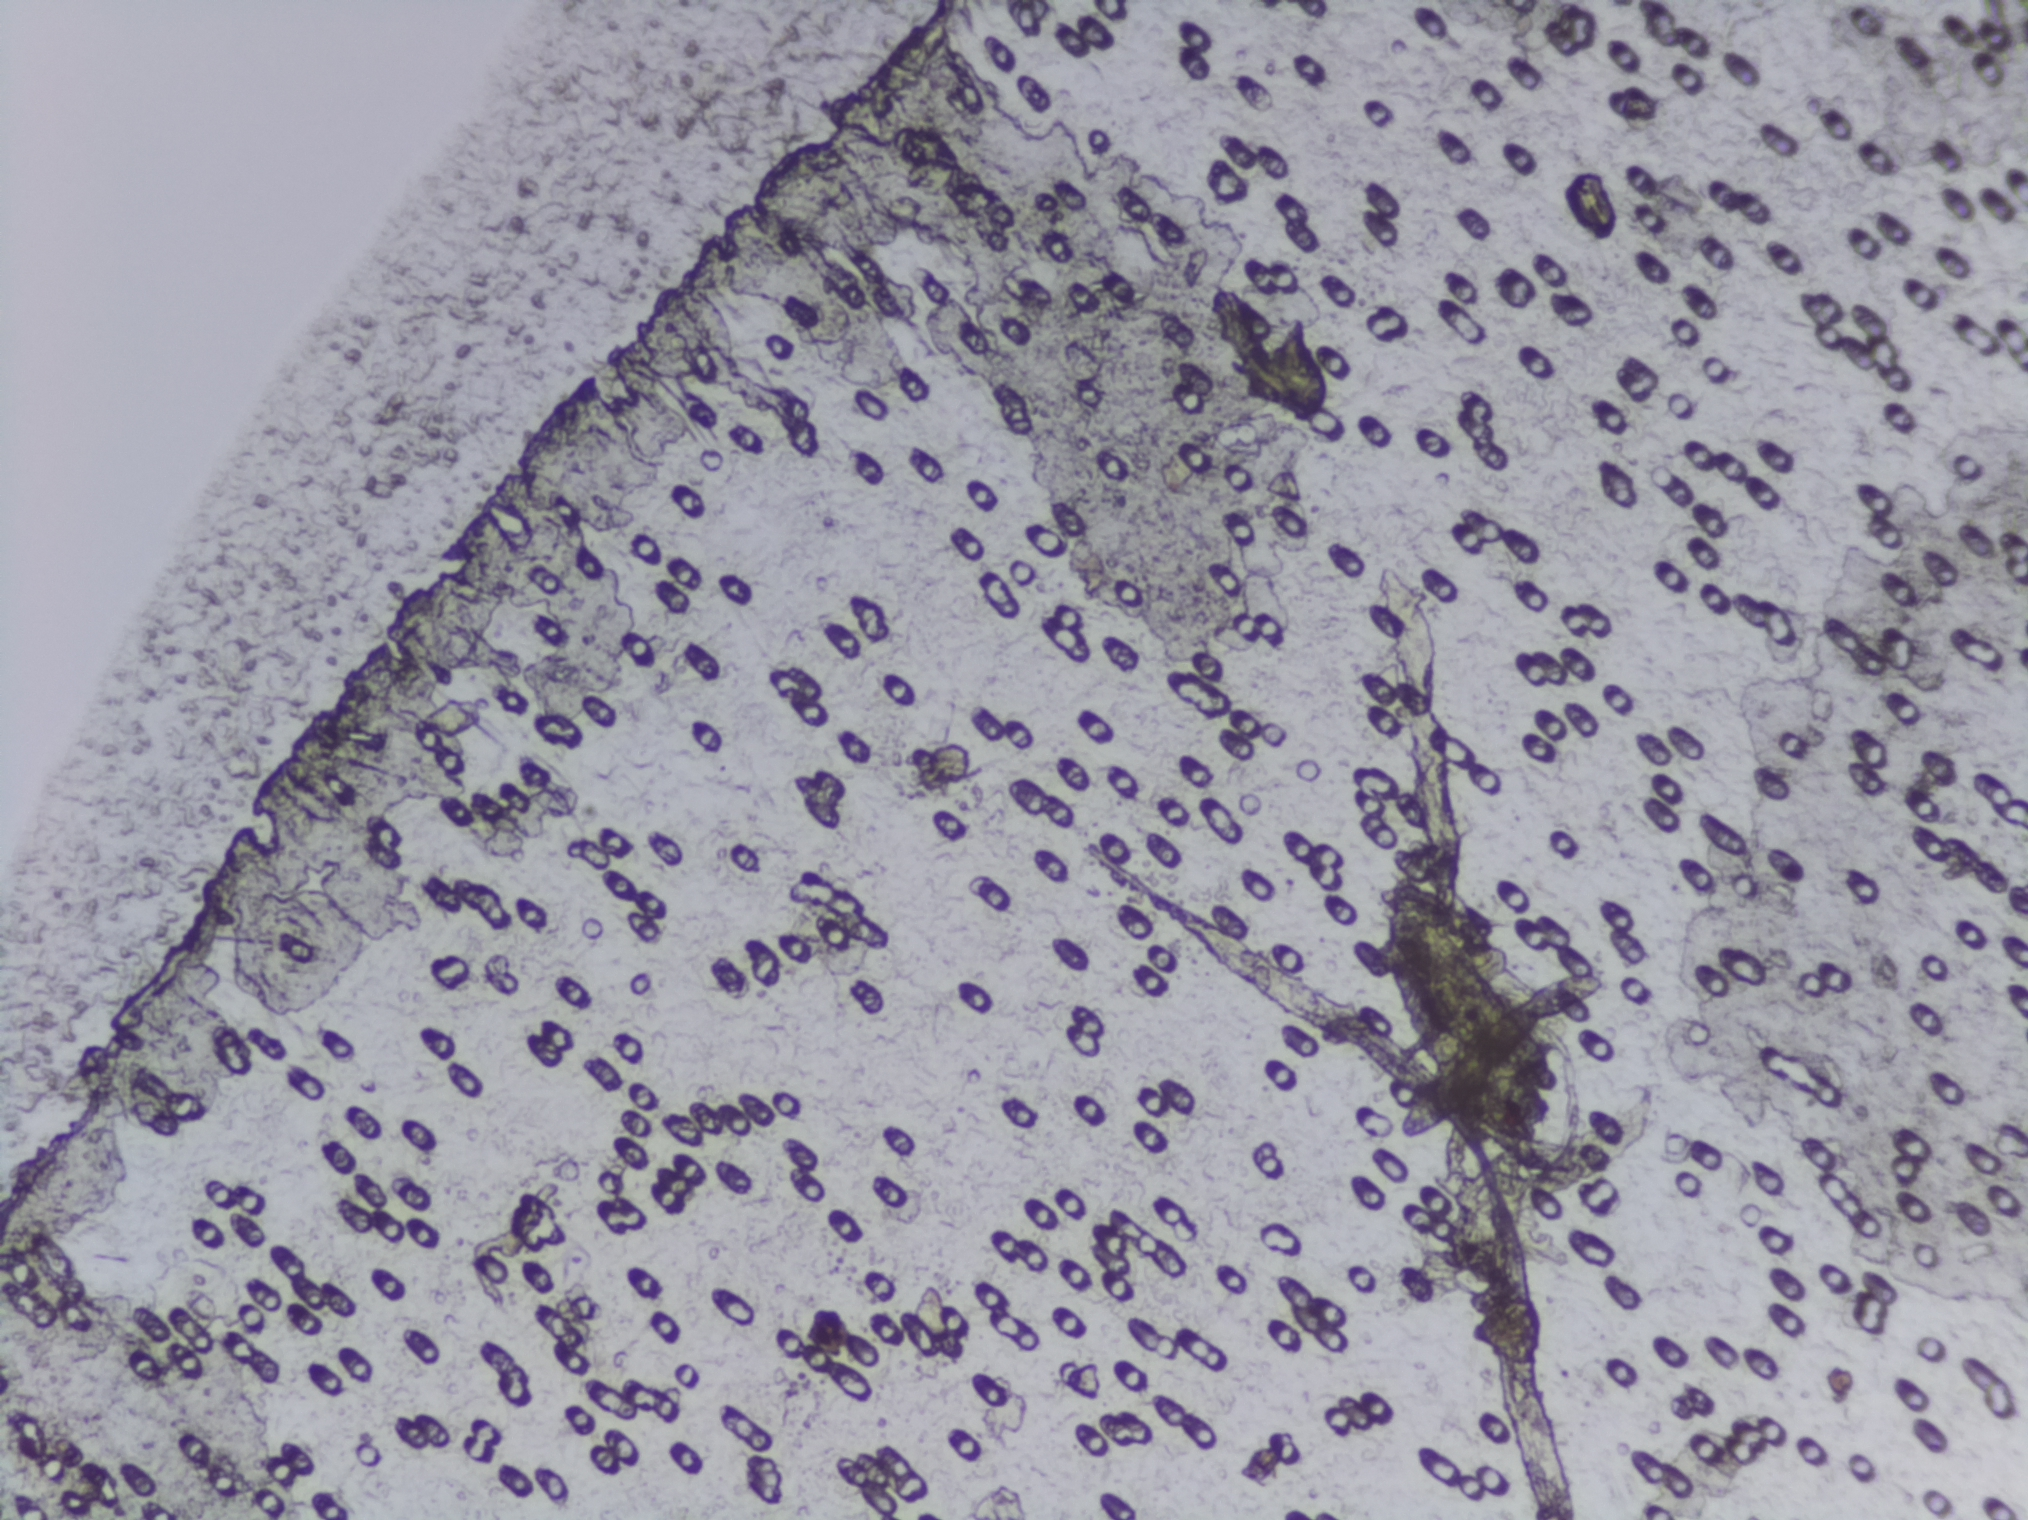
One field of view of a urine filter membrane, 4× objective, 2028 × 1520 pixels.
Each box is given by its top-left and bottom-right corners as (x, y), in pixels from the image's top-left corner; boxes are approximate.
No area of this image was outlined as a Schistosoma egg.